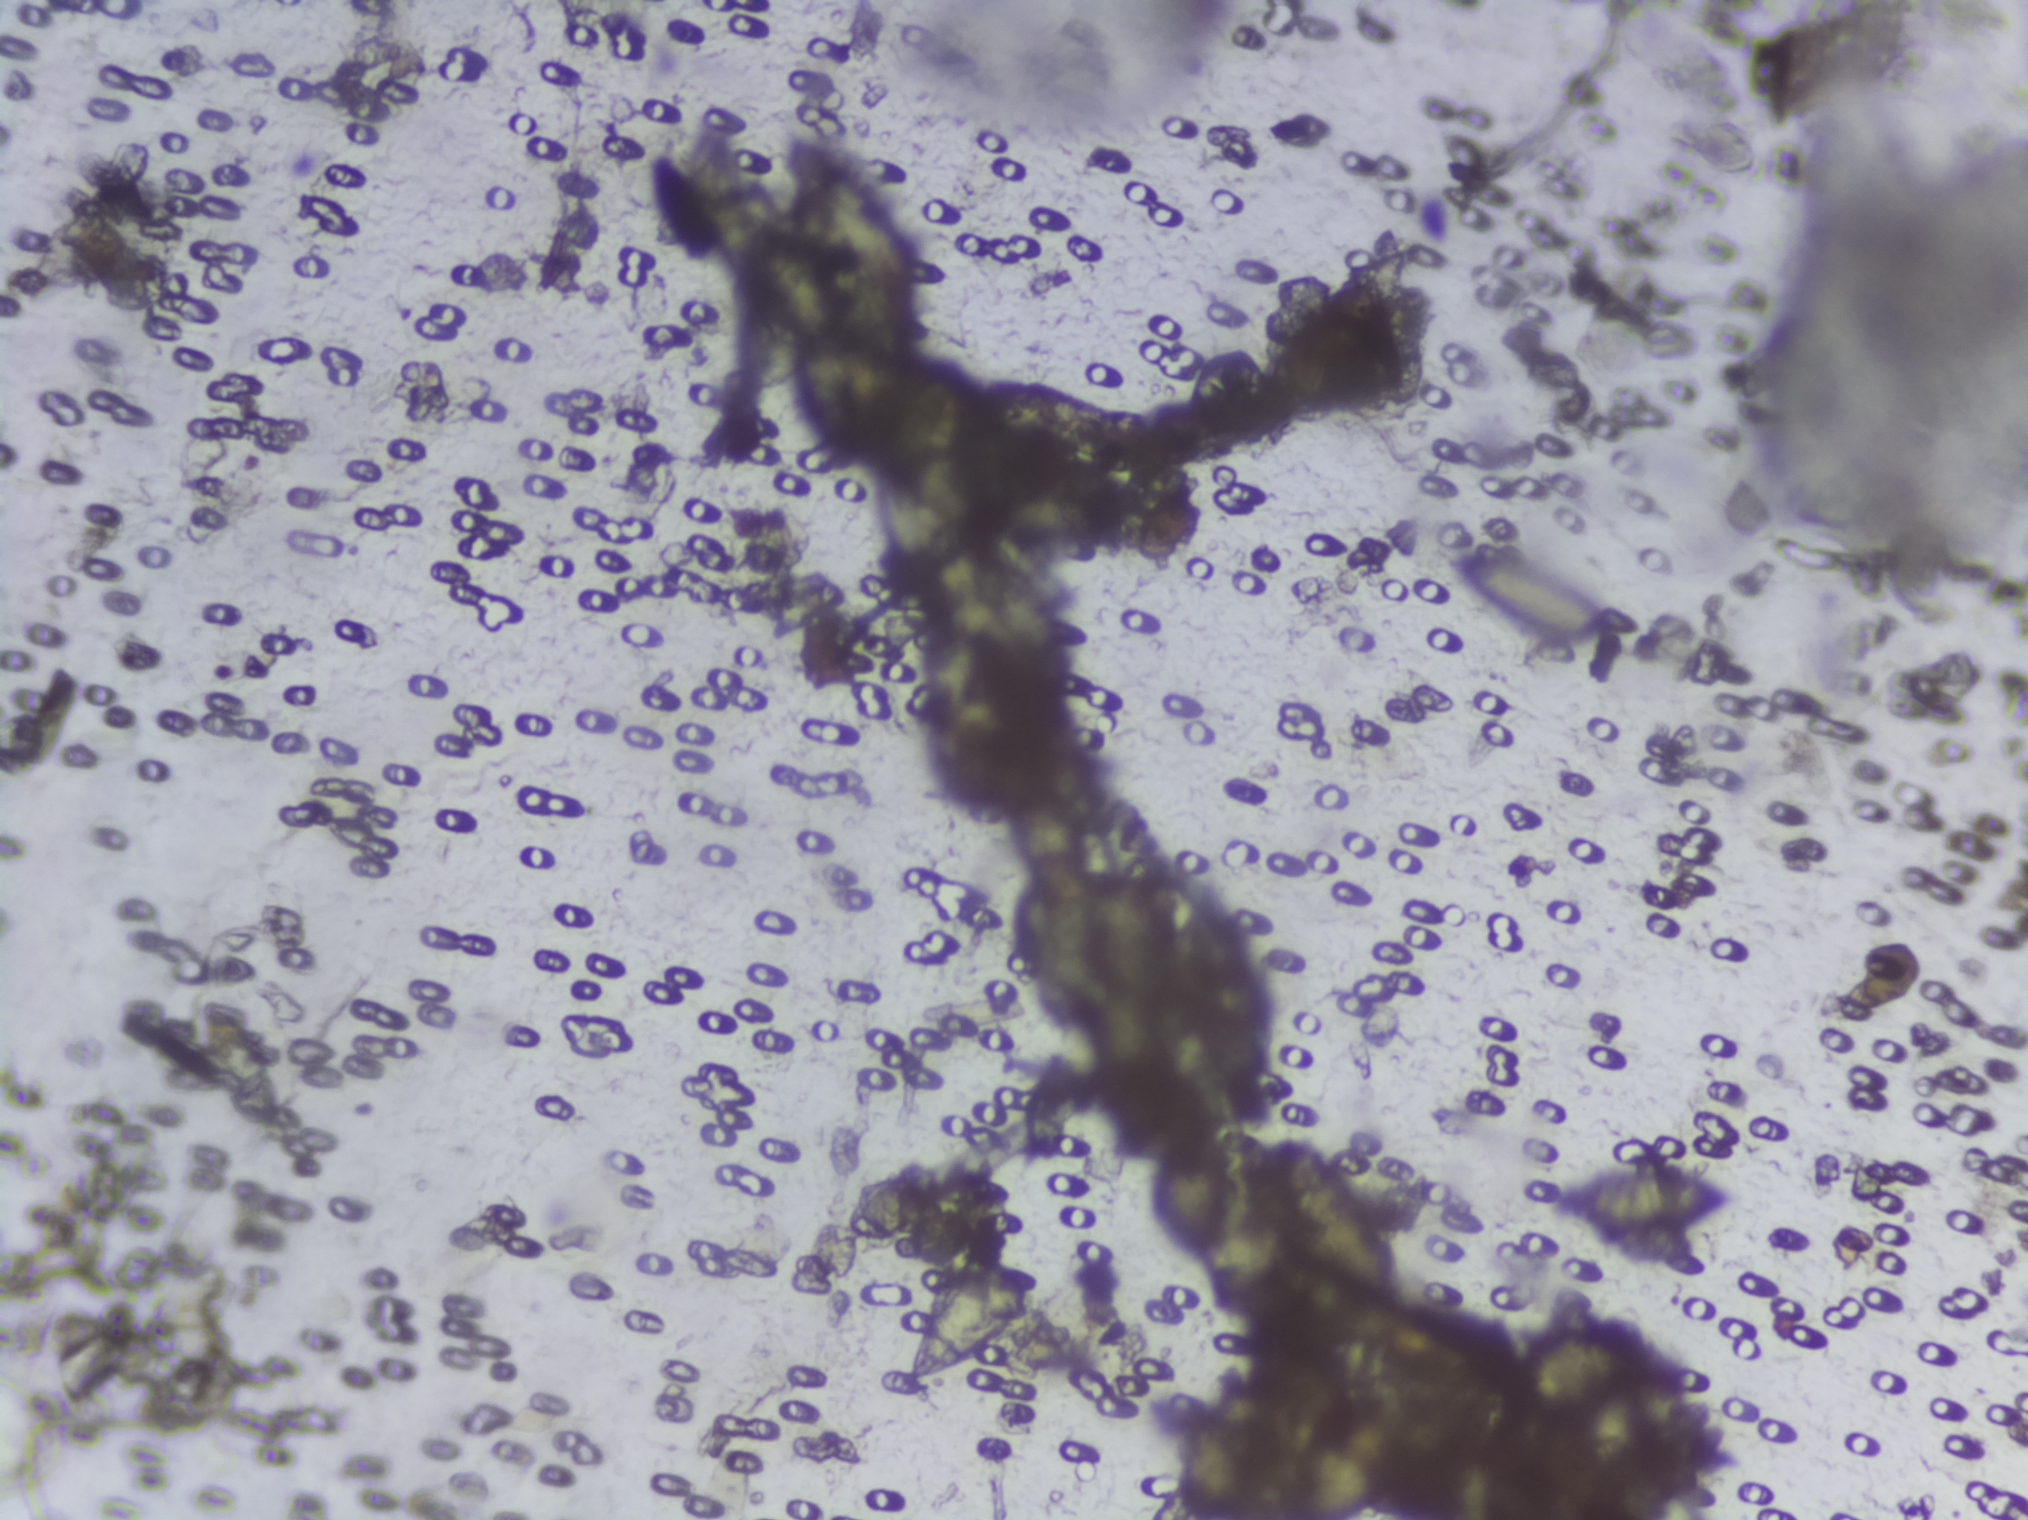
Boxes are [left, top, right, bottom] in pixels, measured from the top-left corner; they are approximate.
Schistosoma eggs, outlined areas: [644, 150, 722, 254]; [900, 1261, 1033, 1386]; [933, 601, 1090, 655]; [1183, 879, 1286, 1113]; [1246, 1134, 1405, 1291]; [1546, 1161, 1737, 1238]. A single outlined area may contain several eggs.
Microscope photograph (4× objective) of a membrane that a urine sample was filtered through.